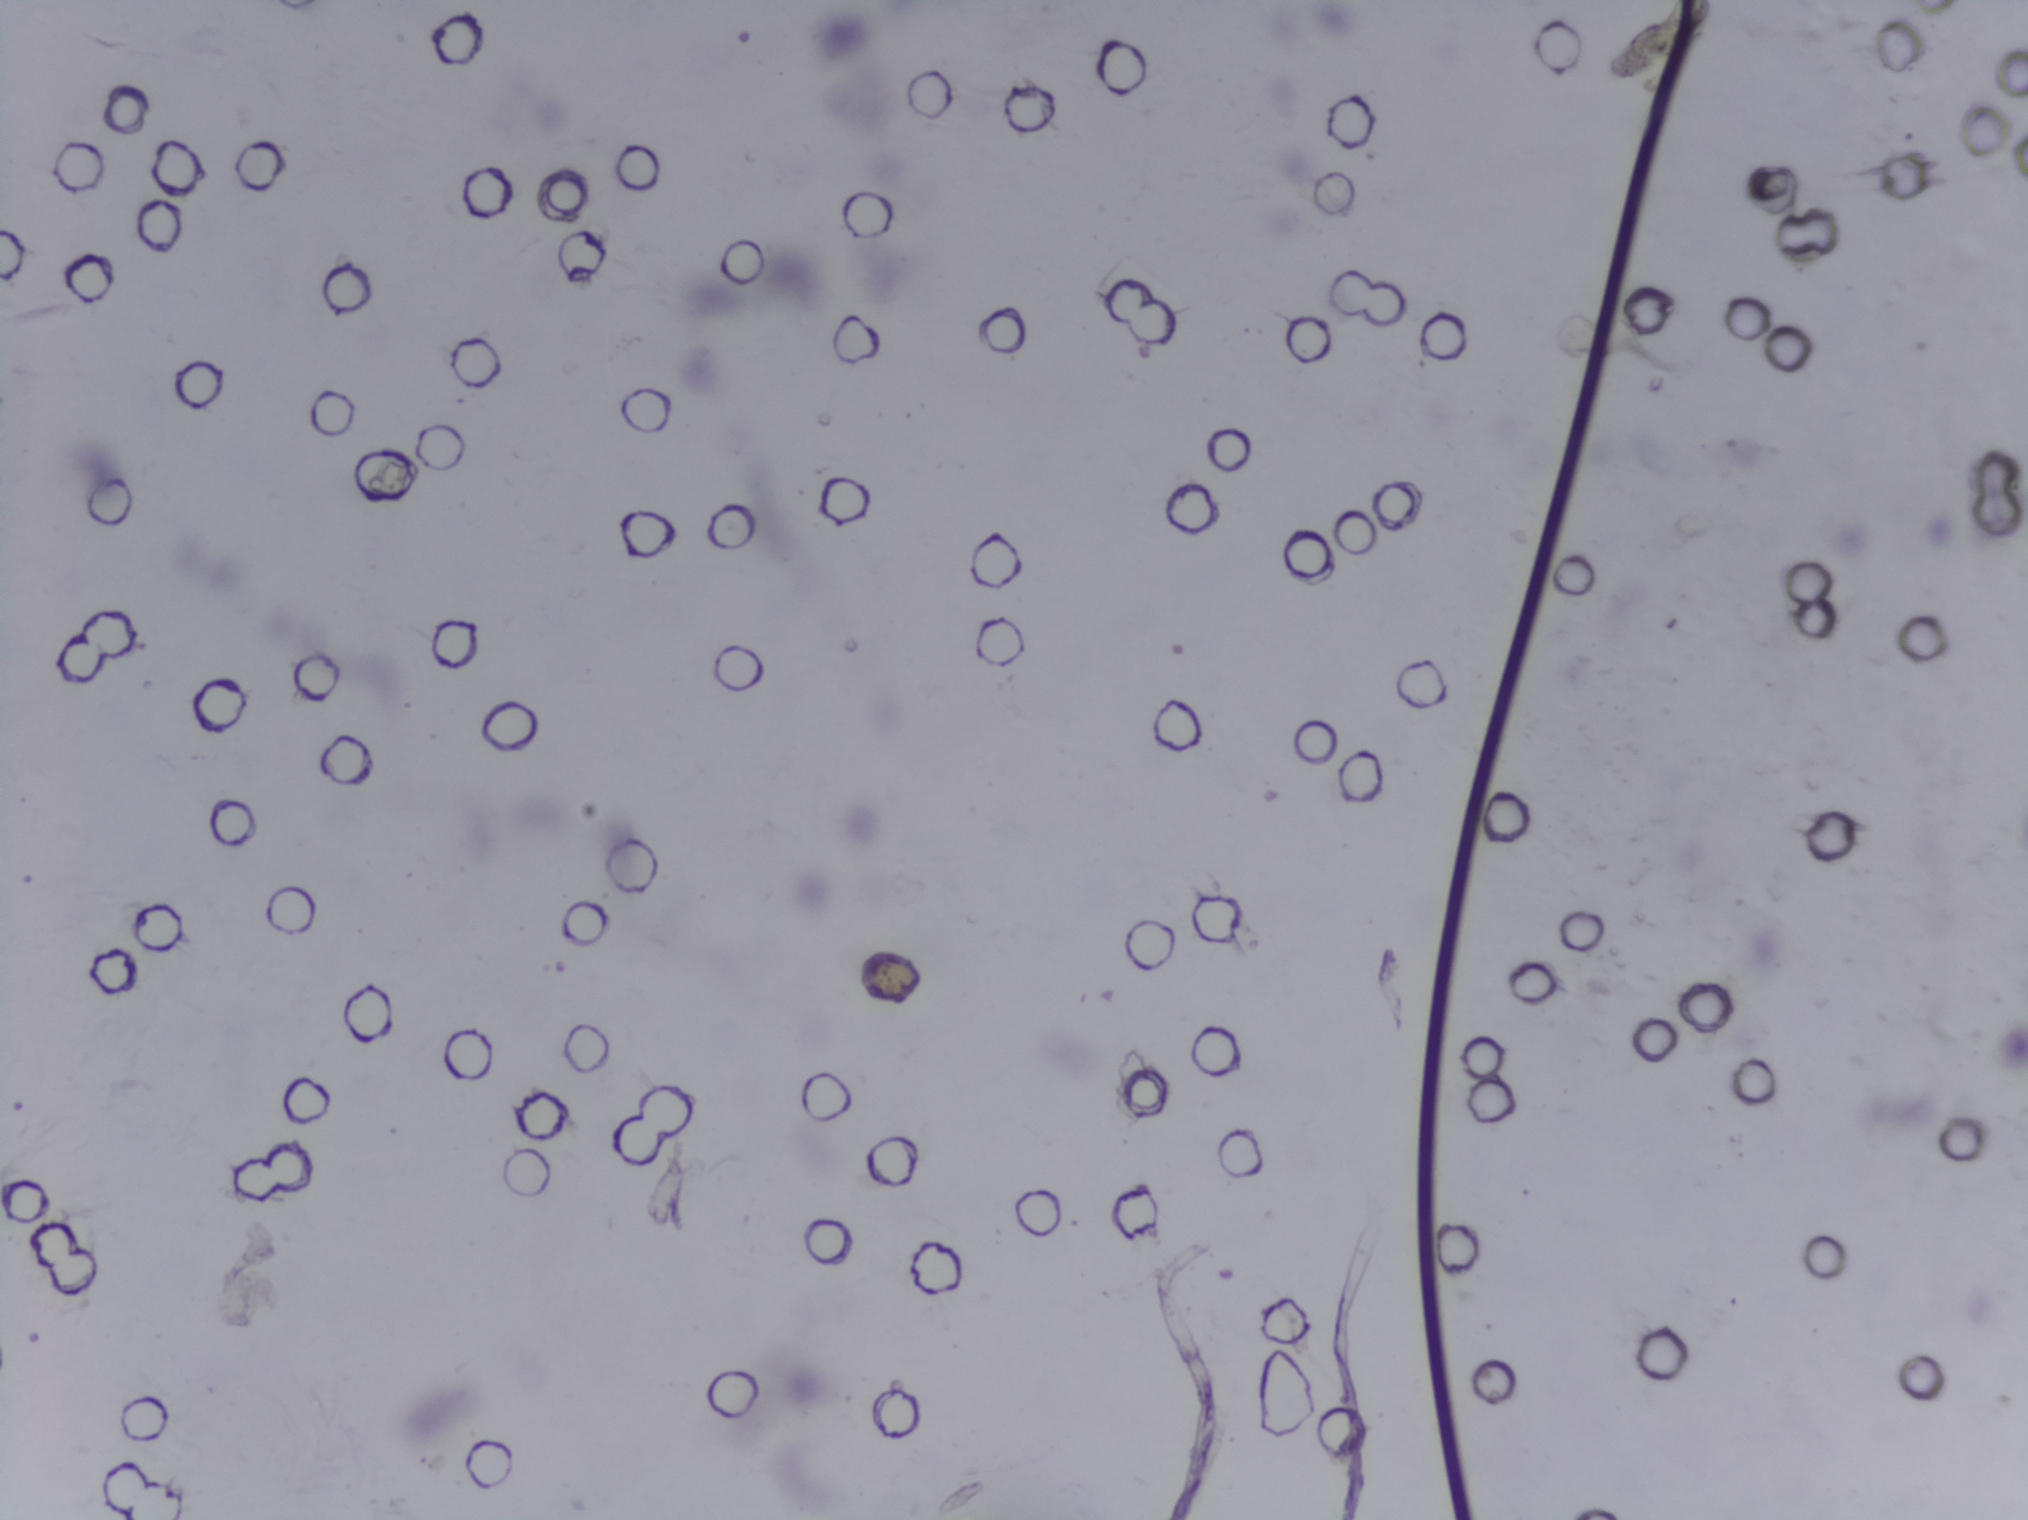
Photograph from an automated digital microscope: urine filter membrane, 4× objective.
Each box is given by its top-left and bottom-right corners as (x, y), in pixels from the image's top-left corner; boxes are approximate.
The expert annotation outlines no Schistosoma egg in this image.